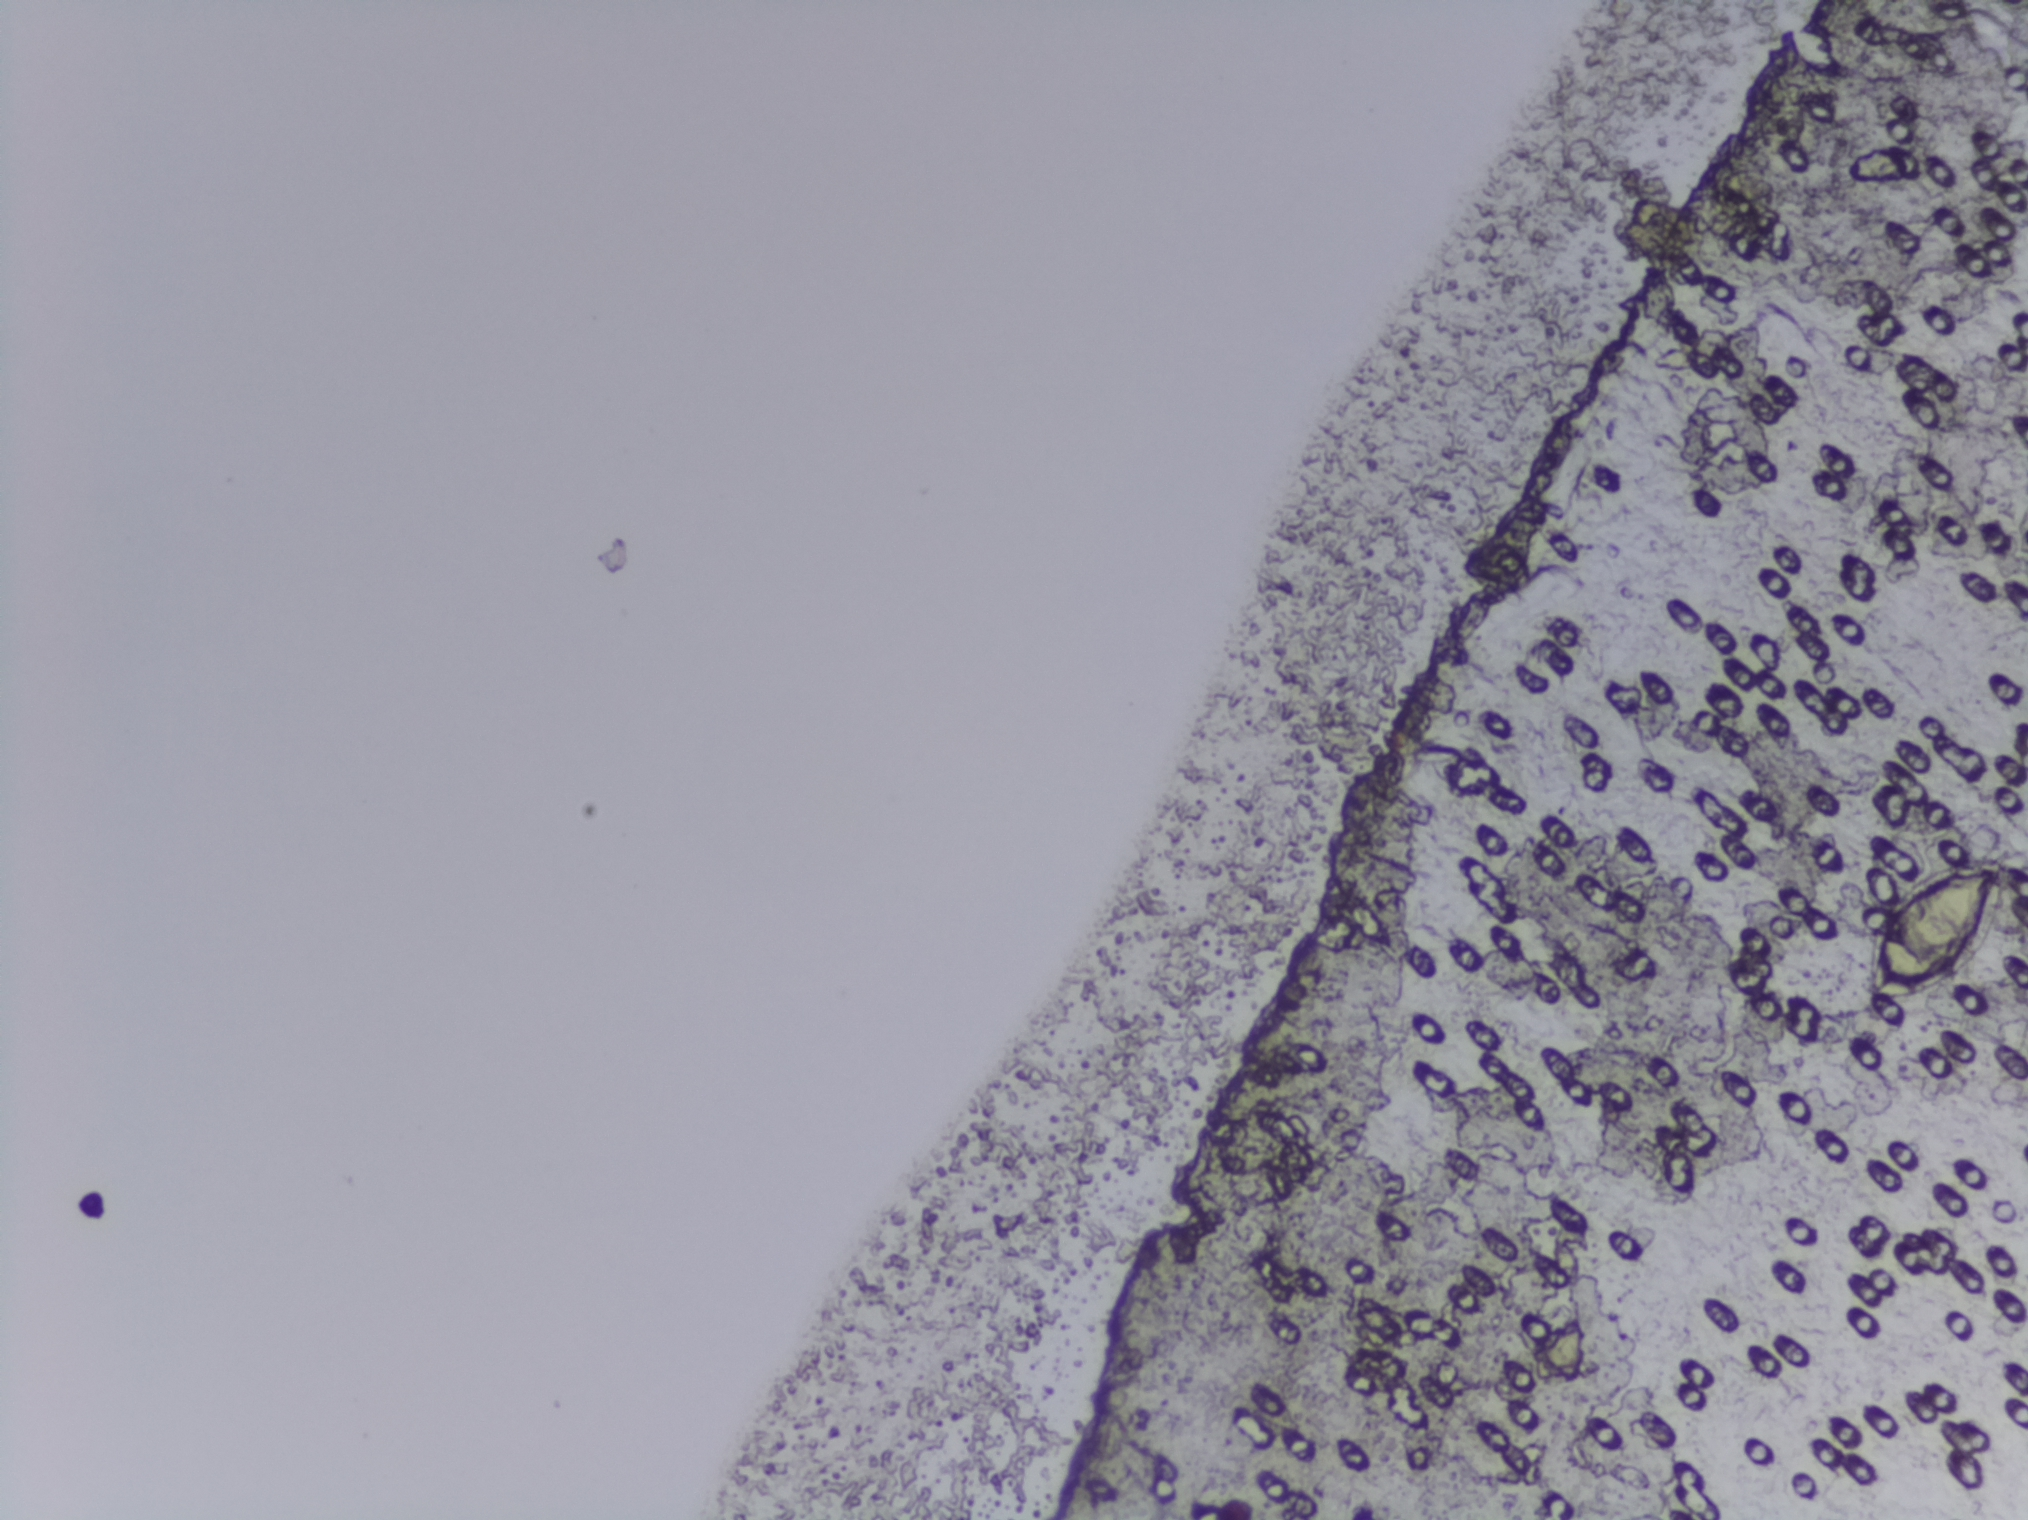
Microscope photograph (4× objective) of a membrane that a urine sample was filtered through. The field of view is about 1.5 mm × 1.1 mm.
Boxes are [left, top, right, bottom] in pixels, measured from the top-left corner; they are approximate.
Areas outlined as Schistosoma eggs:
1. [1863, 852, 2017, 1005]
The marked pixels themselves, not the box around them, cover about 0.5% of the image. A single outlined area may contain several eggs. Any one outlined egg may, rarely, be S. mansoni rather than S. haematobium.